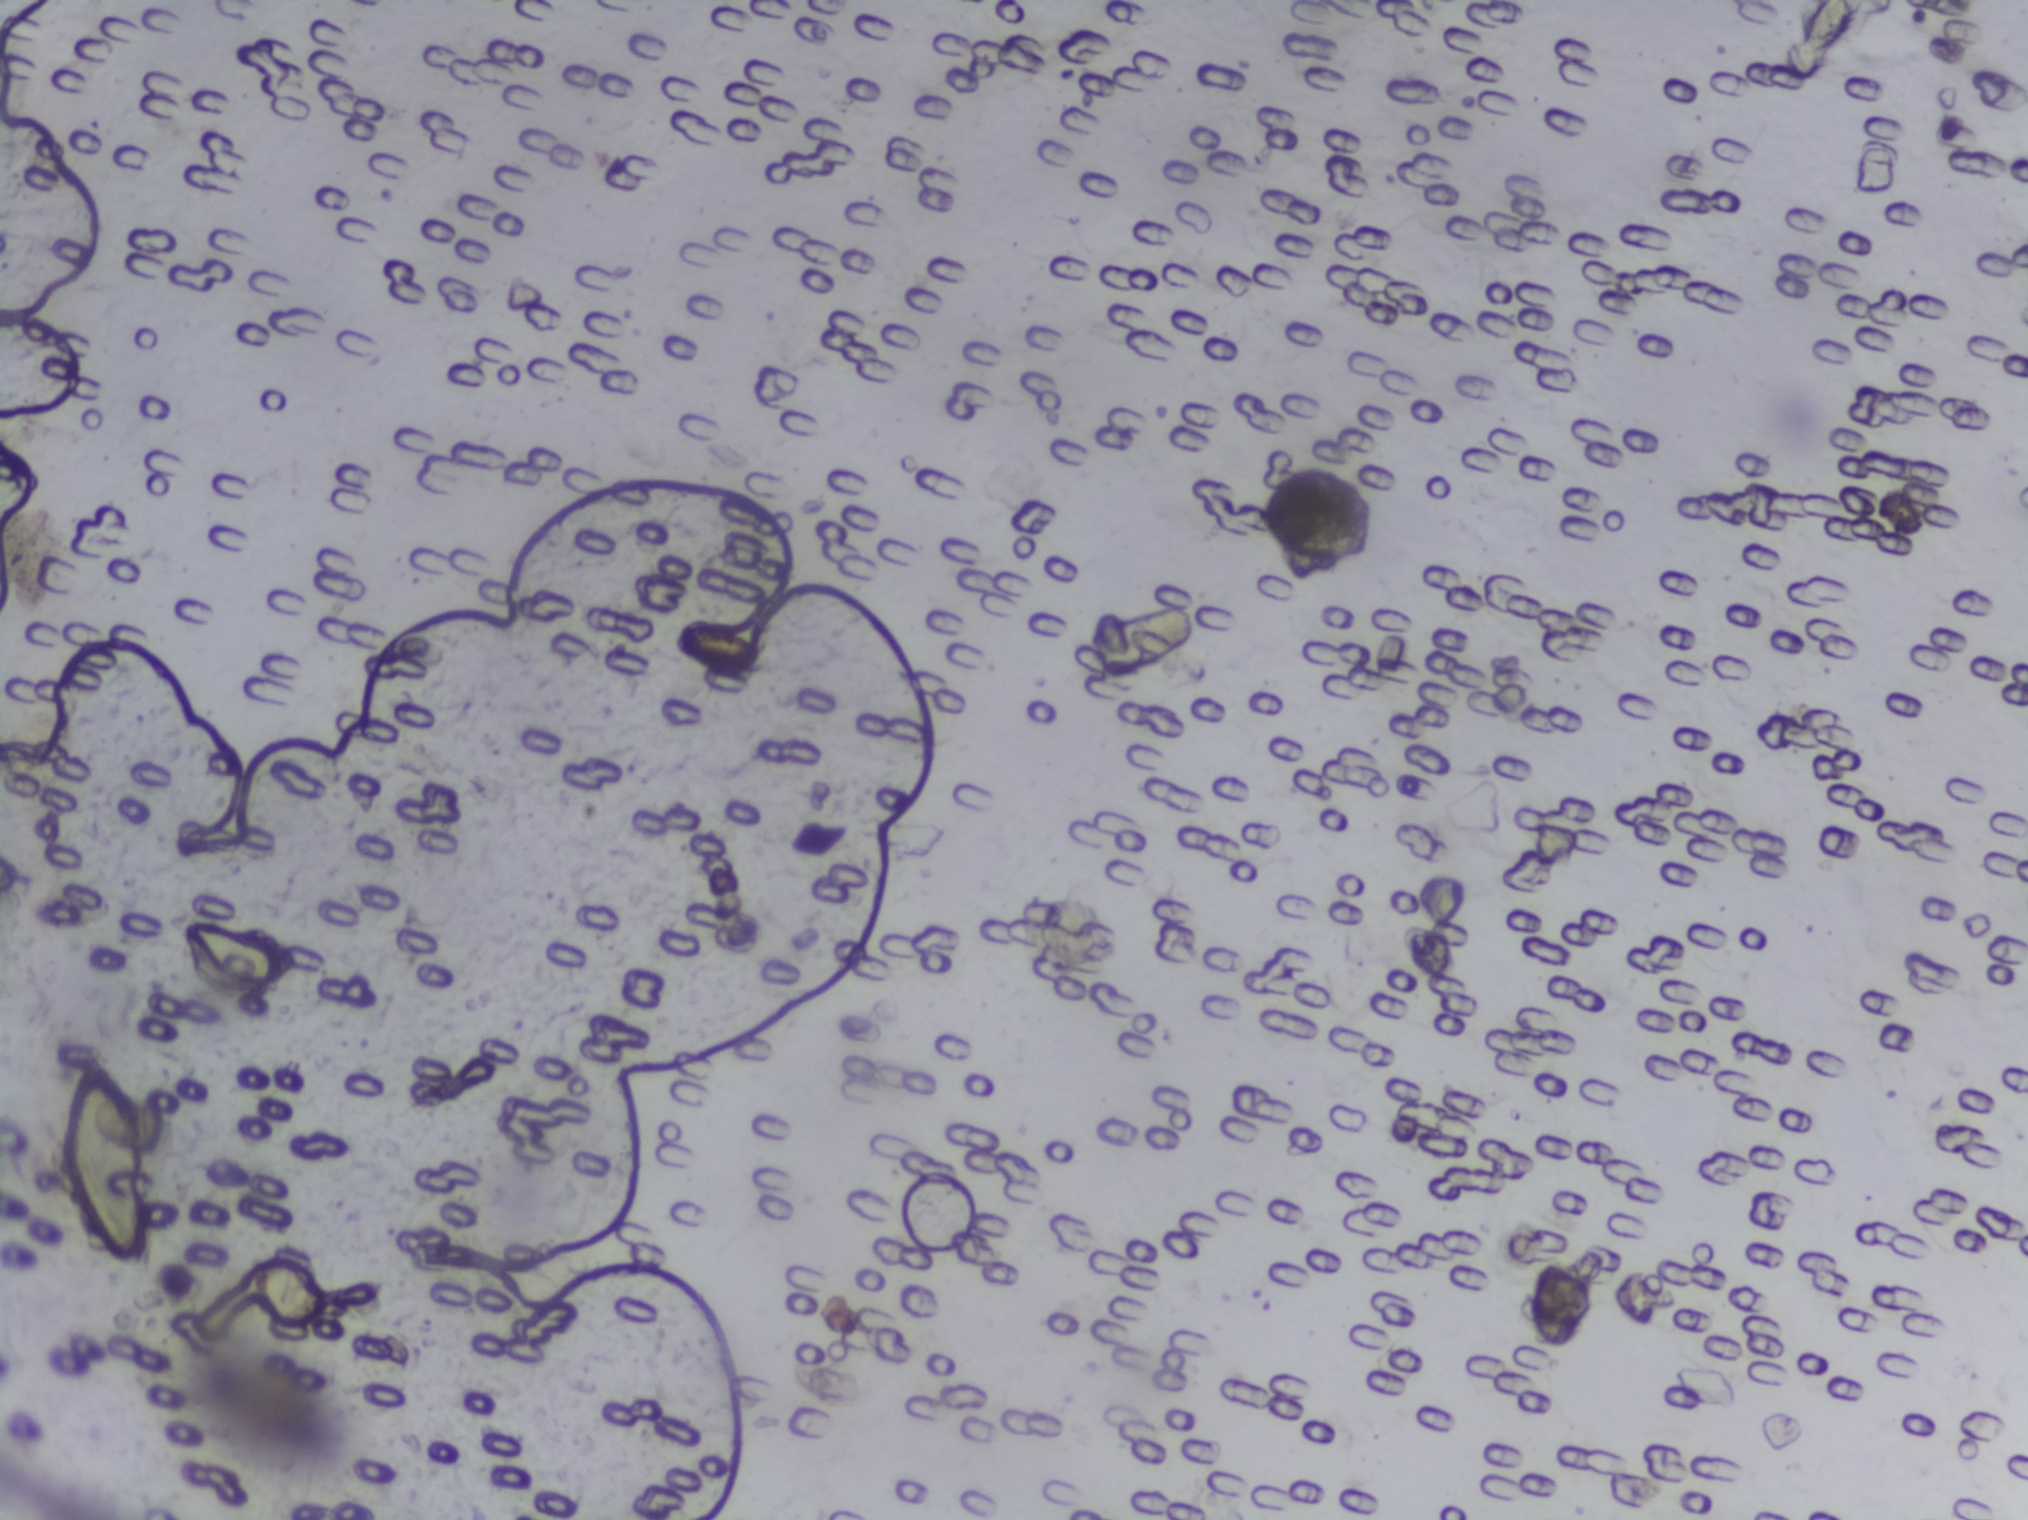
Urine filter membrane photographed through a 4× microscope objective.
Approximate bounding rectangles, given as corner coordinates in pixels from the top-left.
Outlined Schistosoma egg areas:
1. (x1=60, y1=1053, x2=146, y2=1267)
An outlined area can hold more than one egg.